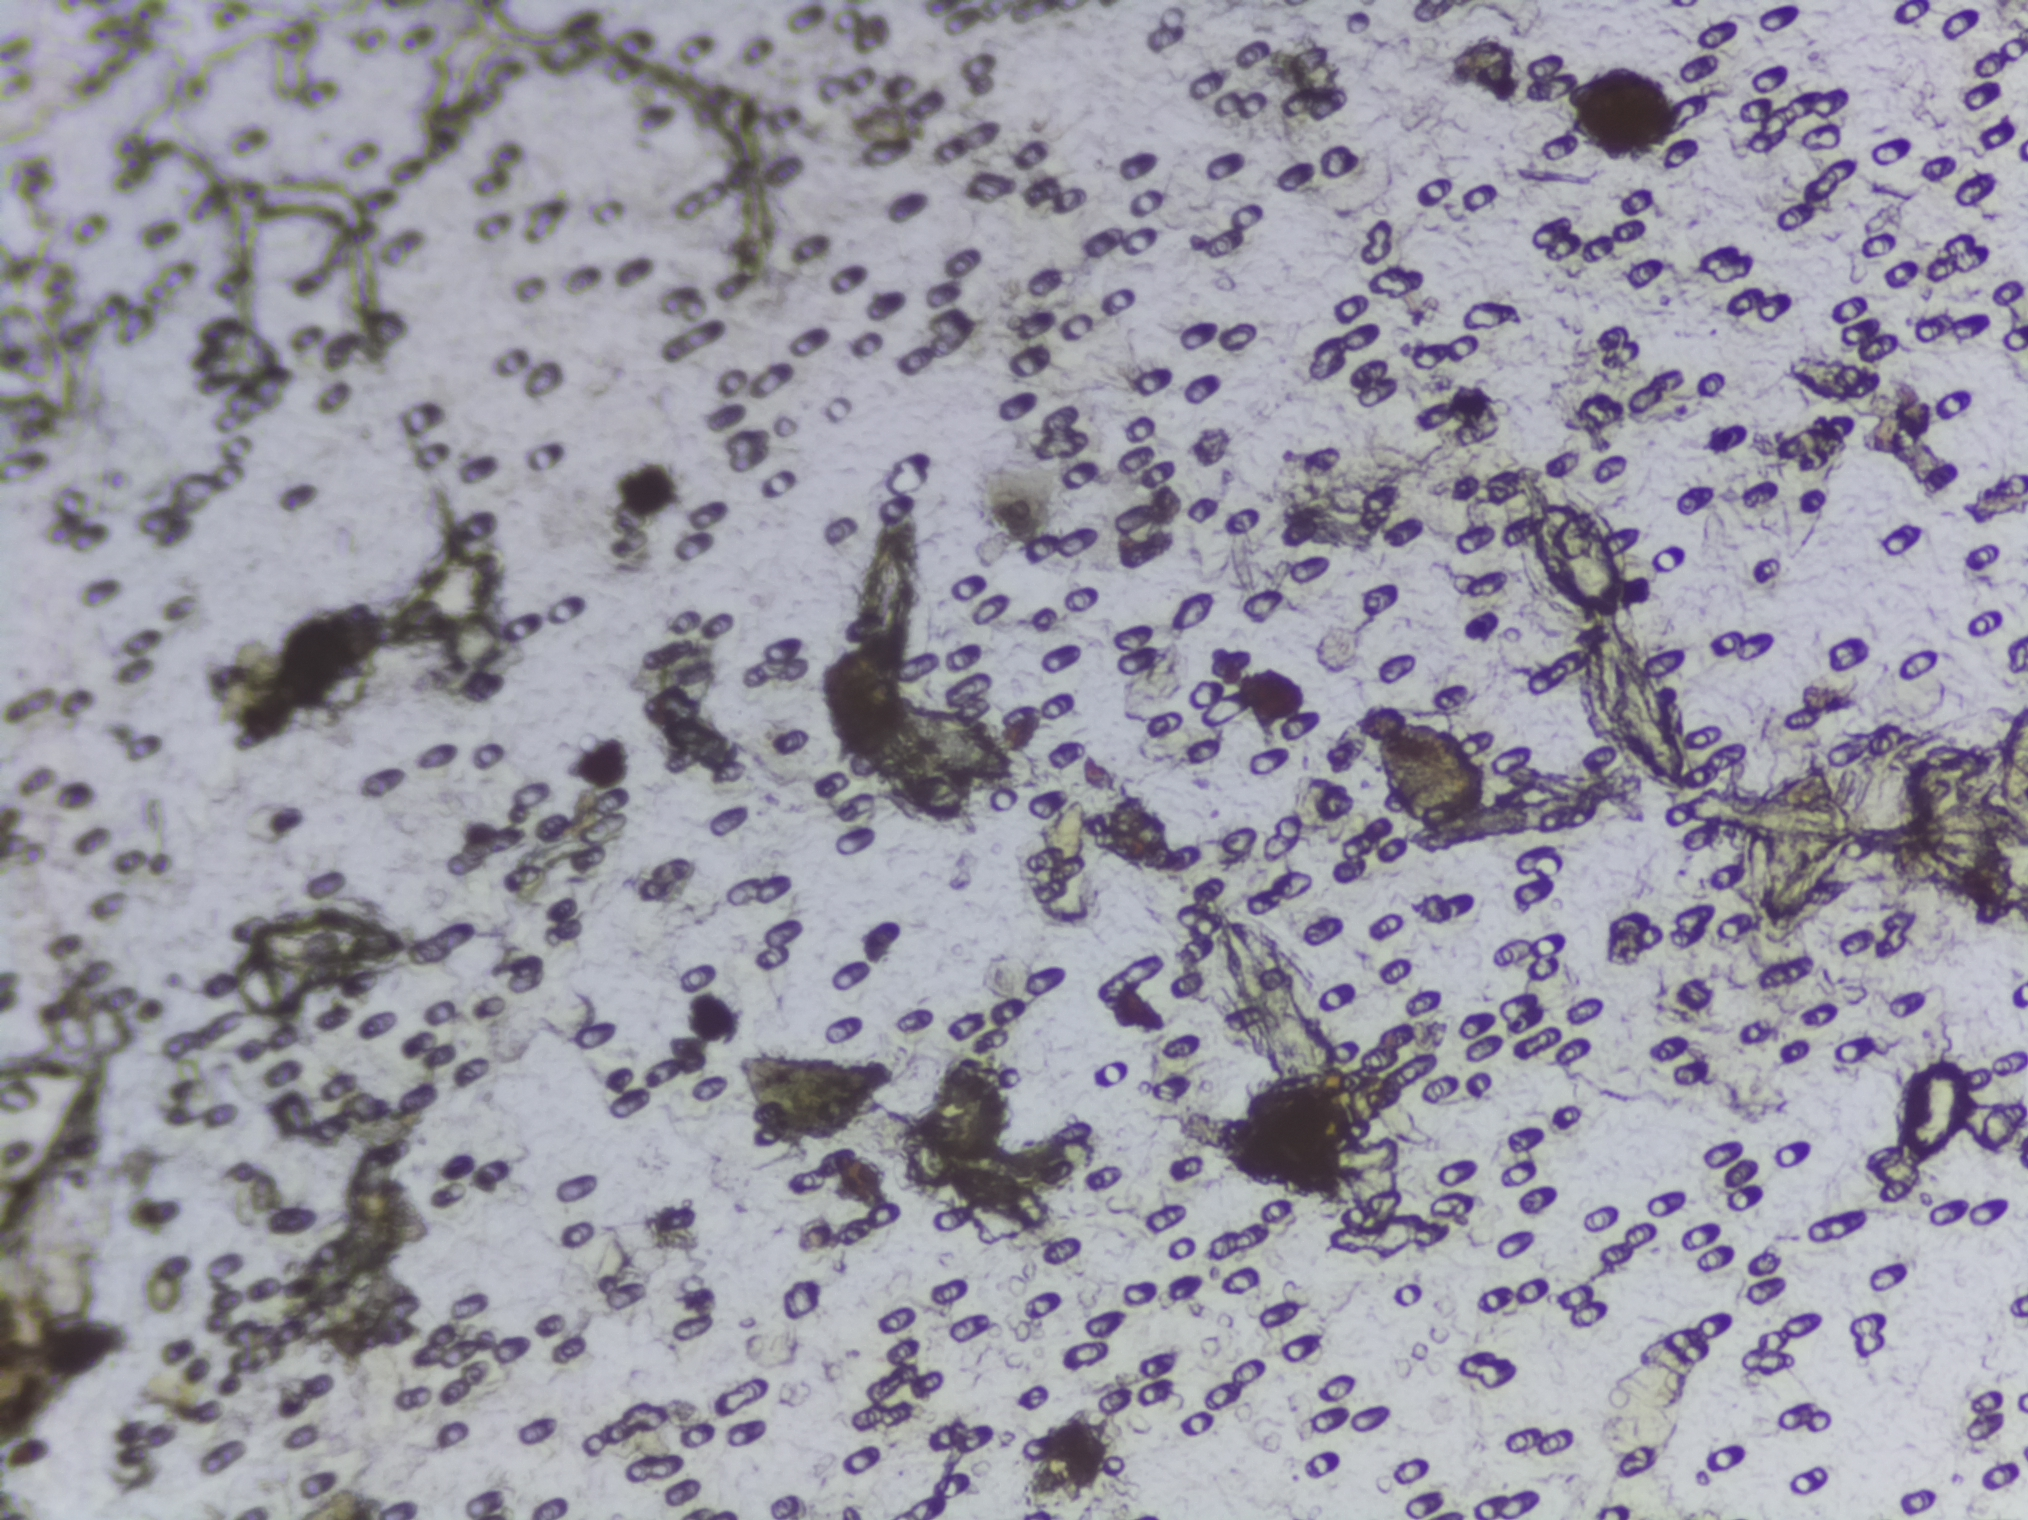
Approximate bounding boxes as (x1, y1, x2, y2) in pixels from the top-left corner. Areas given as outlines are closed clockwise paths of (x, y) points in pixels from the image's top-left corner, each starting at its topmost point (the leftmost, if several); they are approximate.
Schistosoma eggs are outlined in five areas of this image, listed from left to right: box (242, 901, 423, 988); box (848, 688, 1049, 843); box (1189, 890, 1357, 1134); outline (1545, 462), (1588, 466), (1618, 492), (1635, 521), (1640, 588), (1627, 610), (1653, 636), (1653, 672), (1697, 712), (1710, 742), (1710, 769), (1683, 794), (1647, 786), (1627, 759), (1606, 749), (1575, 718), (1564, 698), (1564, 637), (1577, 628), (1557, 619), (1509, 568), (1507, 492), (1526, 466); box (1720, 747, 1873, 950). An outlined area can hold more than one egg. Any one outlined egg may, rarely, be S. mansoni rather than S. haematobium.
Microscope photograph (4× objective) of a membrane that a urine sample was filtered through.